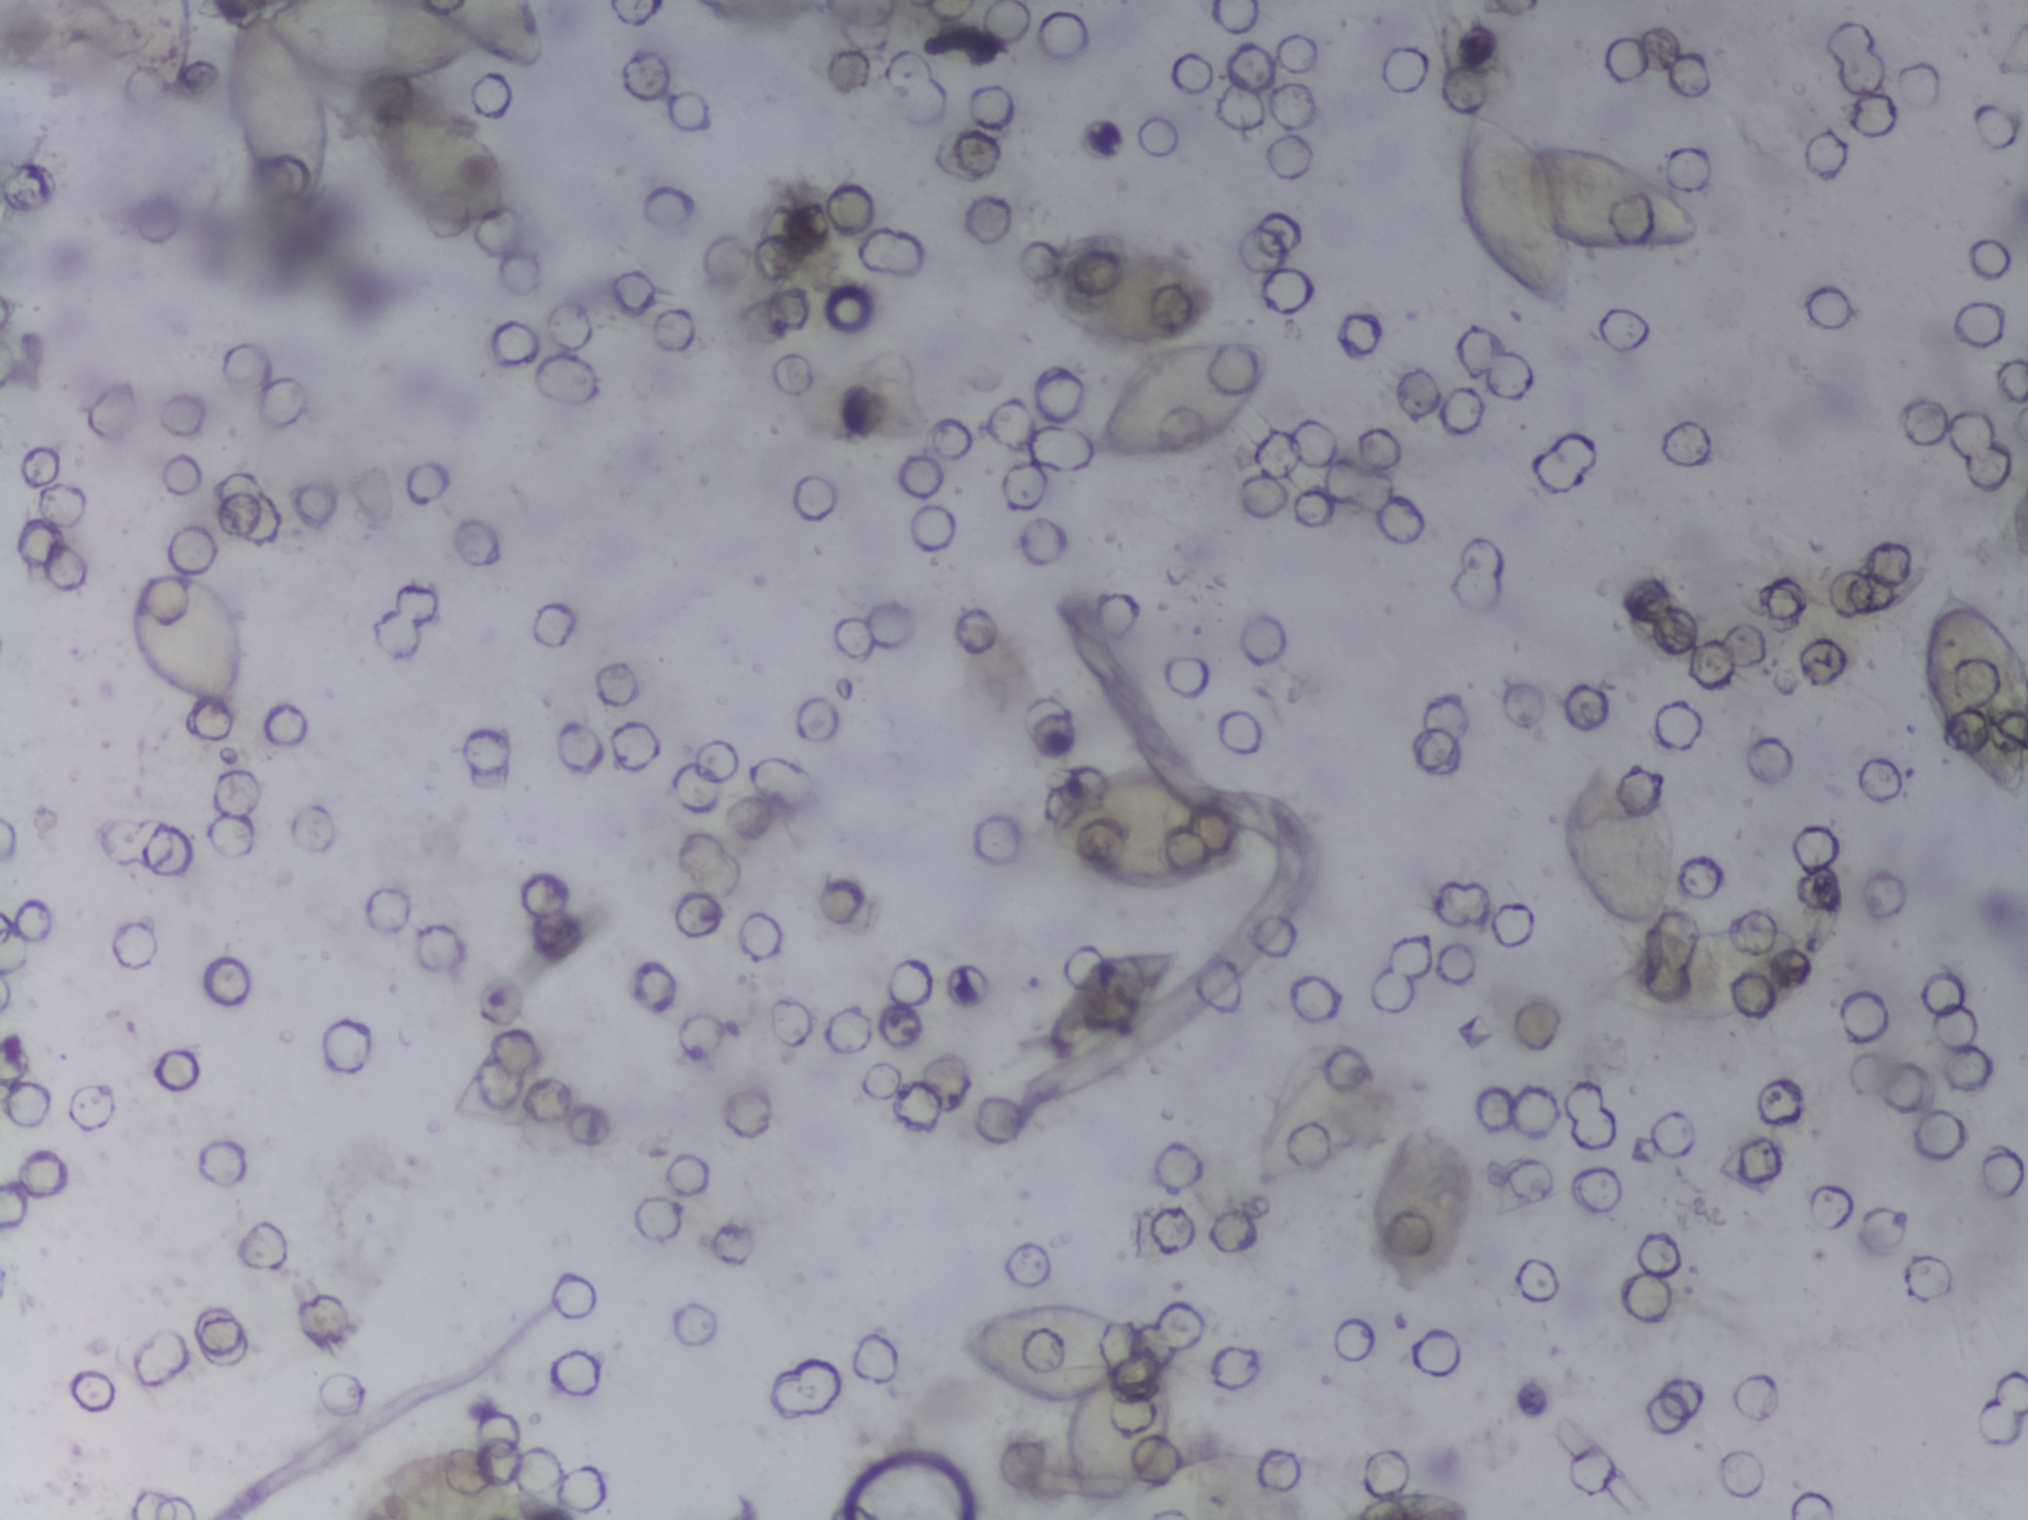
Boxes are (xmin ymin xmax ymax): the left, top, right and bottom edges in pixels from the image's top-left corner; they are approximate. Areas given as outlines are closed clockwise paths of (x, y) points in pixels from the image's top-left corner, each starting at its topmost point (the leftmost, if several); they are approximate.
13 areas of this image are outlined as Schistosoma eggs, from left to right: box (xmin=127 ymin=567 xmax=251 ymax=713); outline (275, 0), (535, 0), (548, 54), (544, 67), (533, 72), (478, 56), (422, 80), (329, 88), (333, 164), (319, 219), (297, 235), (243, 179), (225, 150), (227, 49), (242, 16) (reaching the top edge of the frame); box (xmin=365 ymin=97 xmax=517 ymax=235); box (xmin=951 ymin=1299 xmax=1177 ymax=1519) (reaching the bottom edge of the frame); box (xmin=1043 ymin=948 xmax=1183 ymax=1064); box (xmin=1020 ymin=767 xmax=1256 ymax=894); box (xmin=1023 ymin=230 xmax=1275 ymax=462); box (xmin=1246 ymin=1038 xmax=1394 ymax=1187); box (xmin=1366 ymin=1121 xmax=1481 ymax=1306); box (xmin=1453 ymin=109 xmax=1707 ymax=319); box (xmin=1560 ymin=756 xmax=1680 ymax=930); box (xmin=1591 ymin=921 xmax=1805 ymax=1025); box (xmin=1914 ymin=577 xmax=2027 ymax=806) (reaching the right edge of the frame). Eggs that touch can end up inside the same outlined area.
Urine filter membrane photographed through a 4× microscope objective.